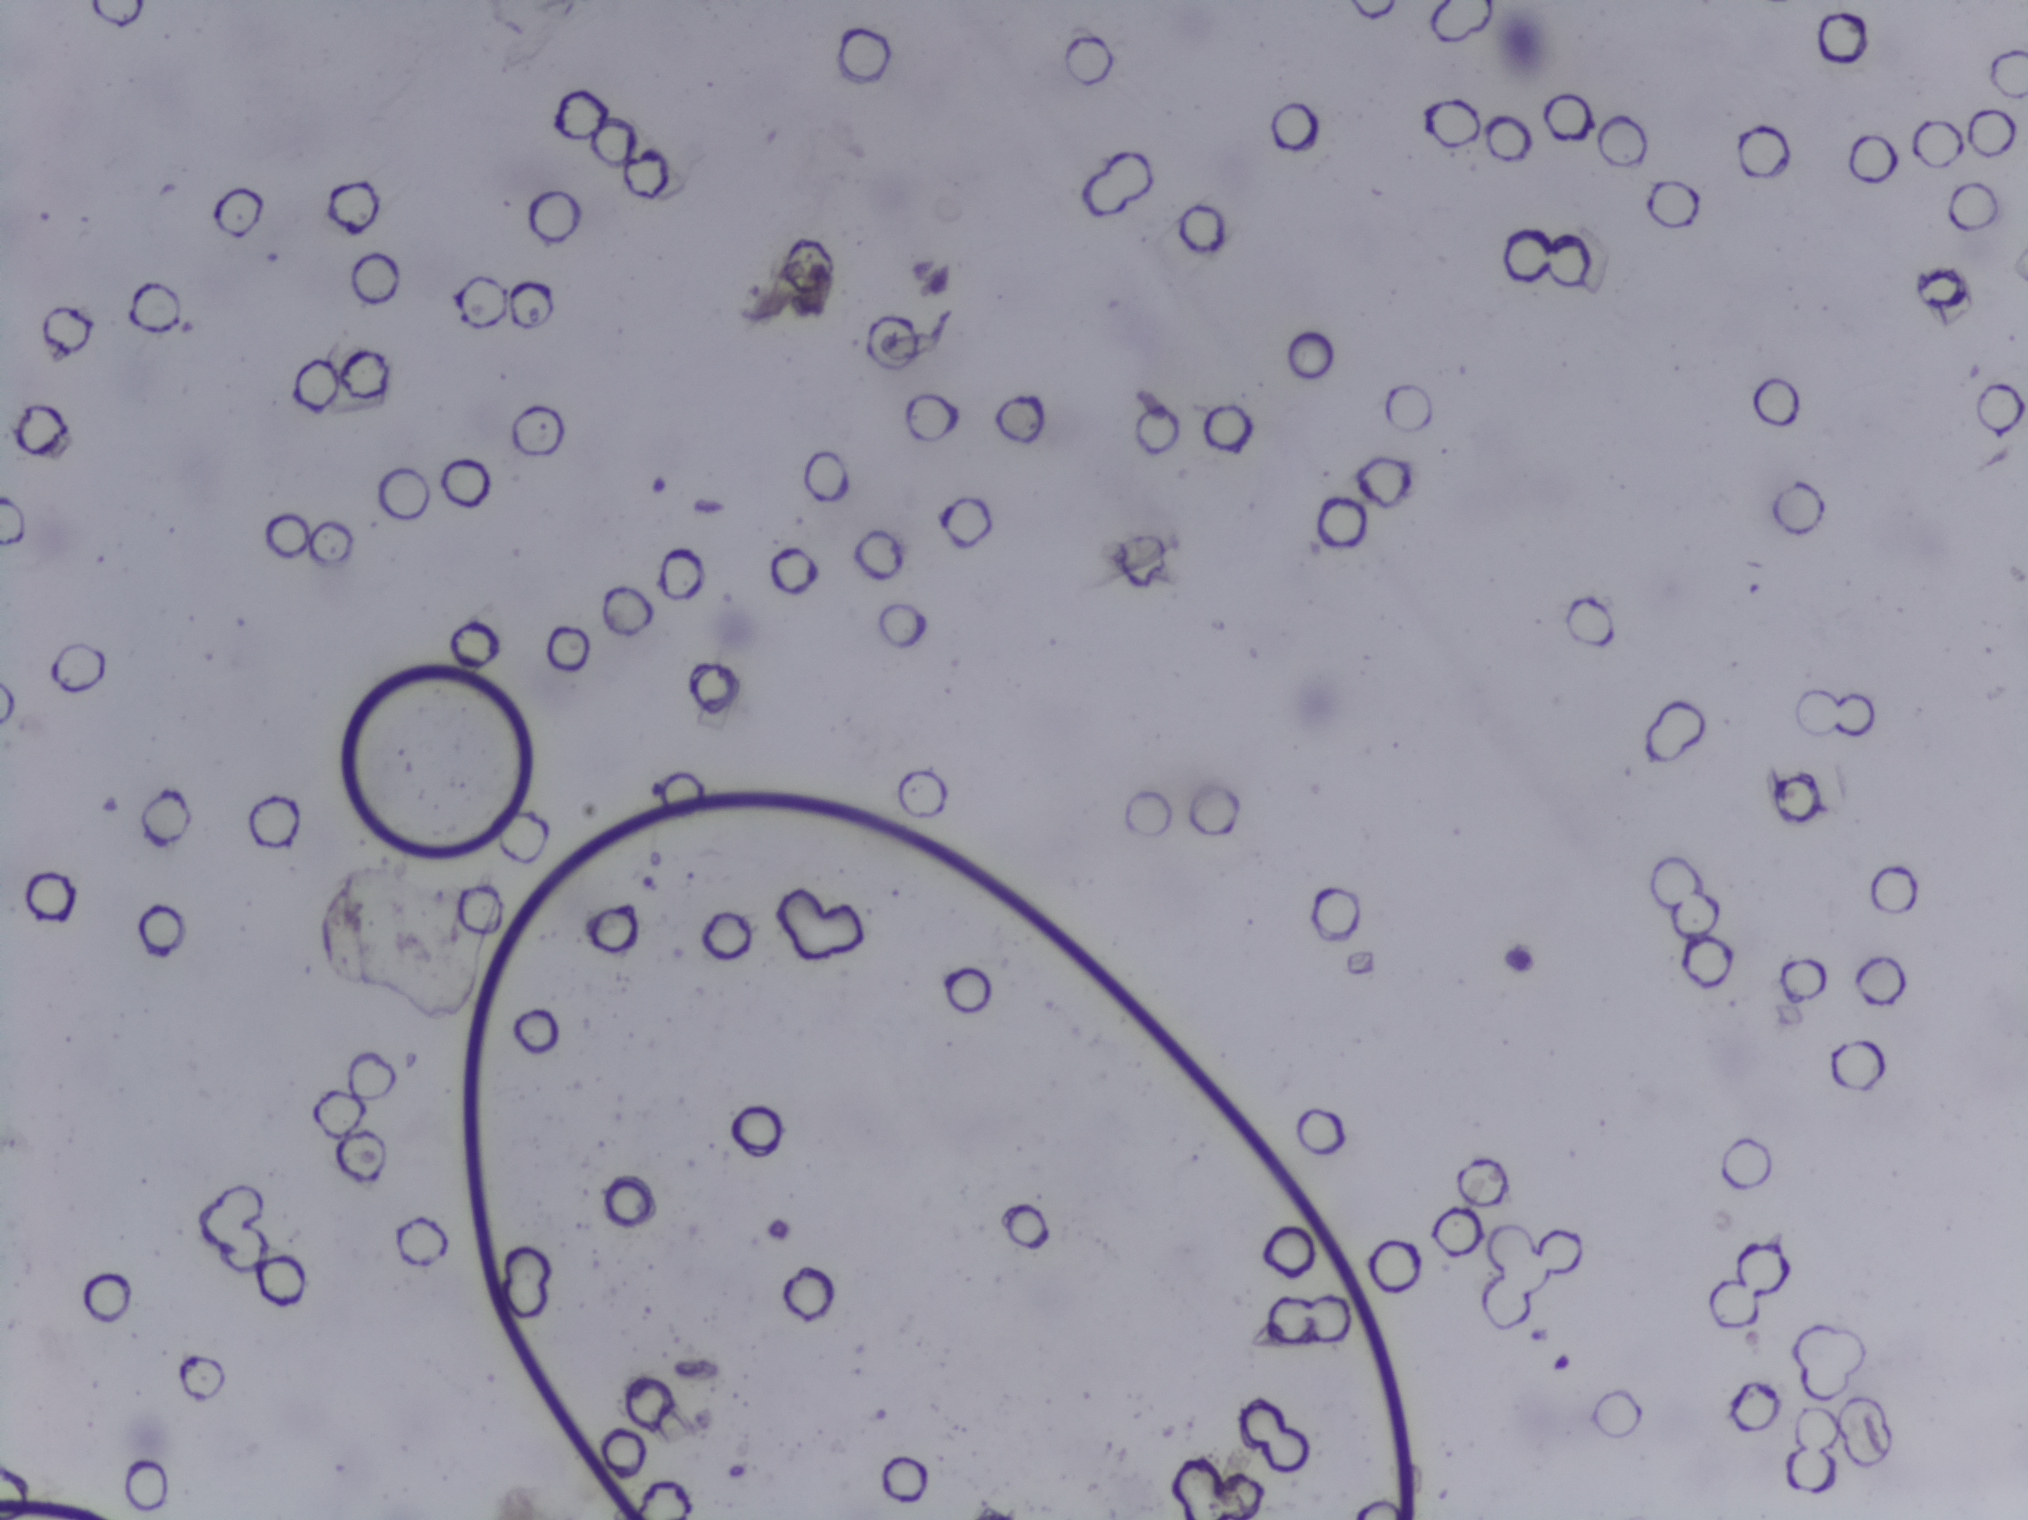
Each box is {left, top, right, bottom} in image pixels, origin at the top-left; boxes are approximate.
The expert annotation outlines no Schistosoma egg in this image.
Urine filtration membrane under a 4× objective, photographed by an automated digital microscope. The image covers about 1.5 × 1.1 mm of the membrane.